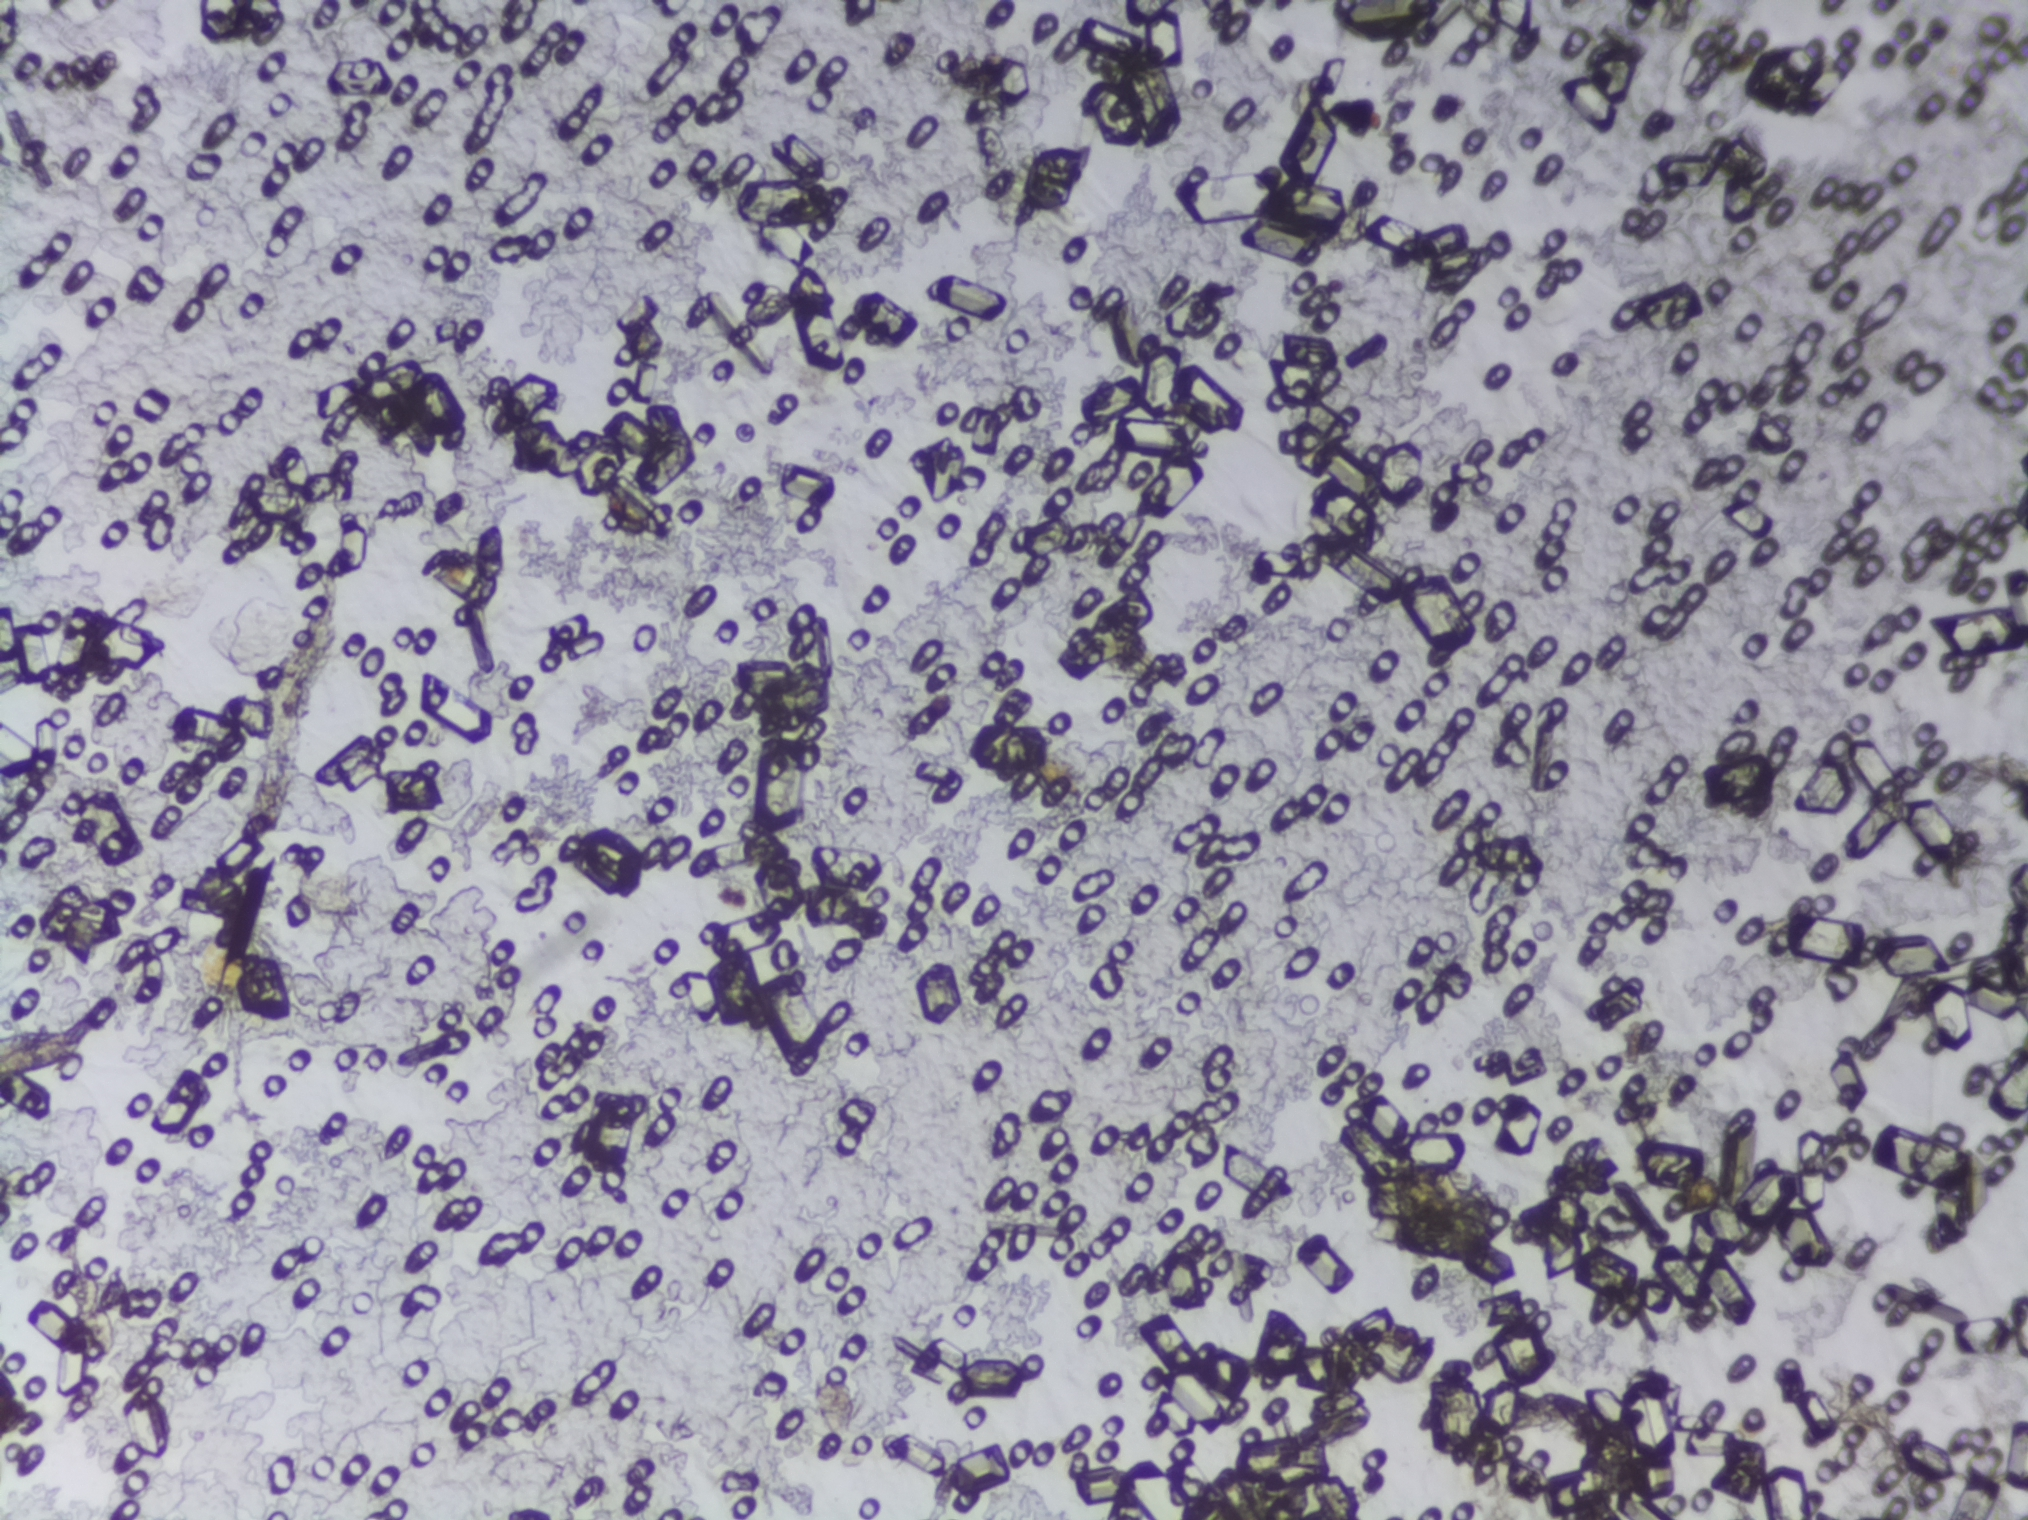
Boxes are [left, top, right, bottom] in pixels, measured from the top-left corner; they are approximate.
The expert annotation outlines no Schistosoma egg in this image.
Photograph from an automated digital microscope: urine filter membrane, 4× objective.